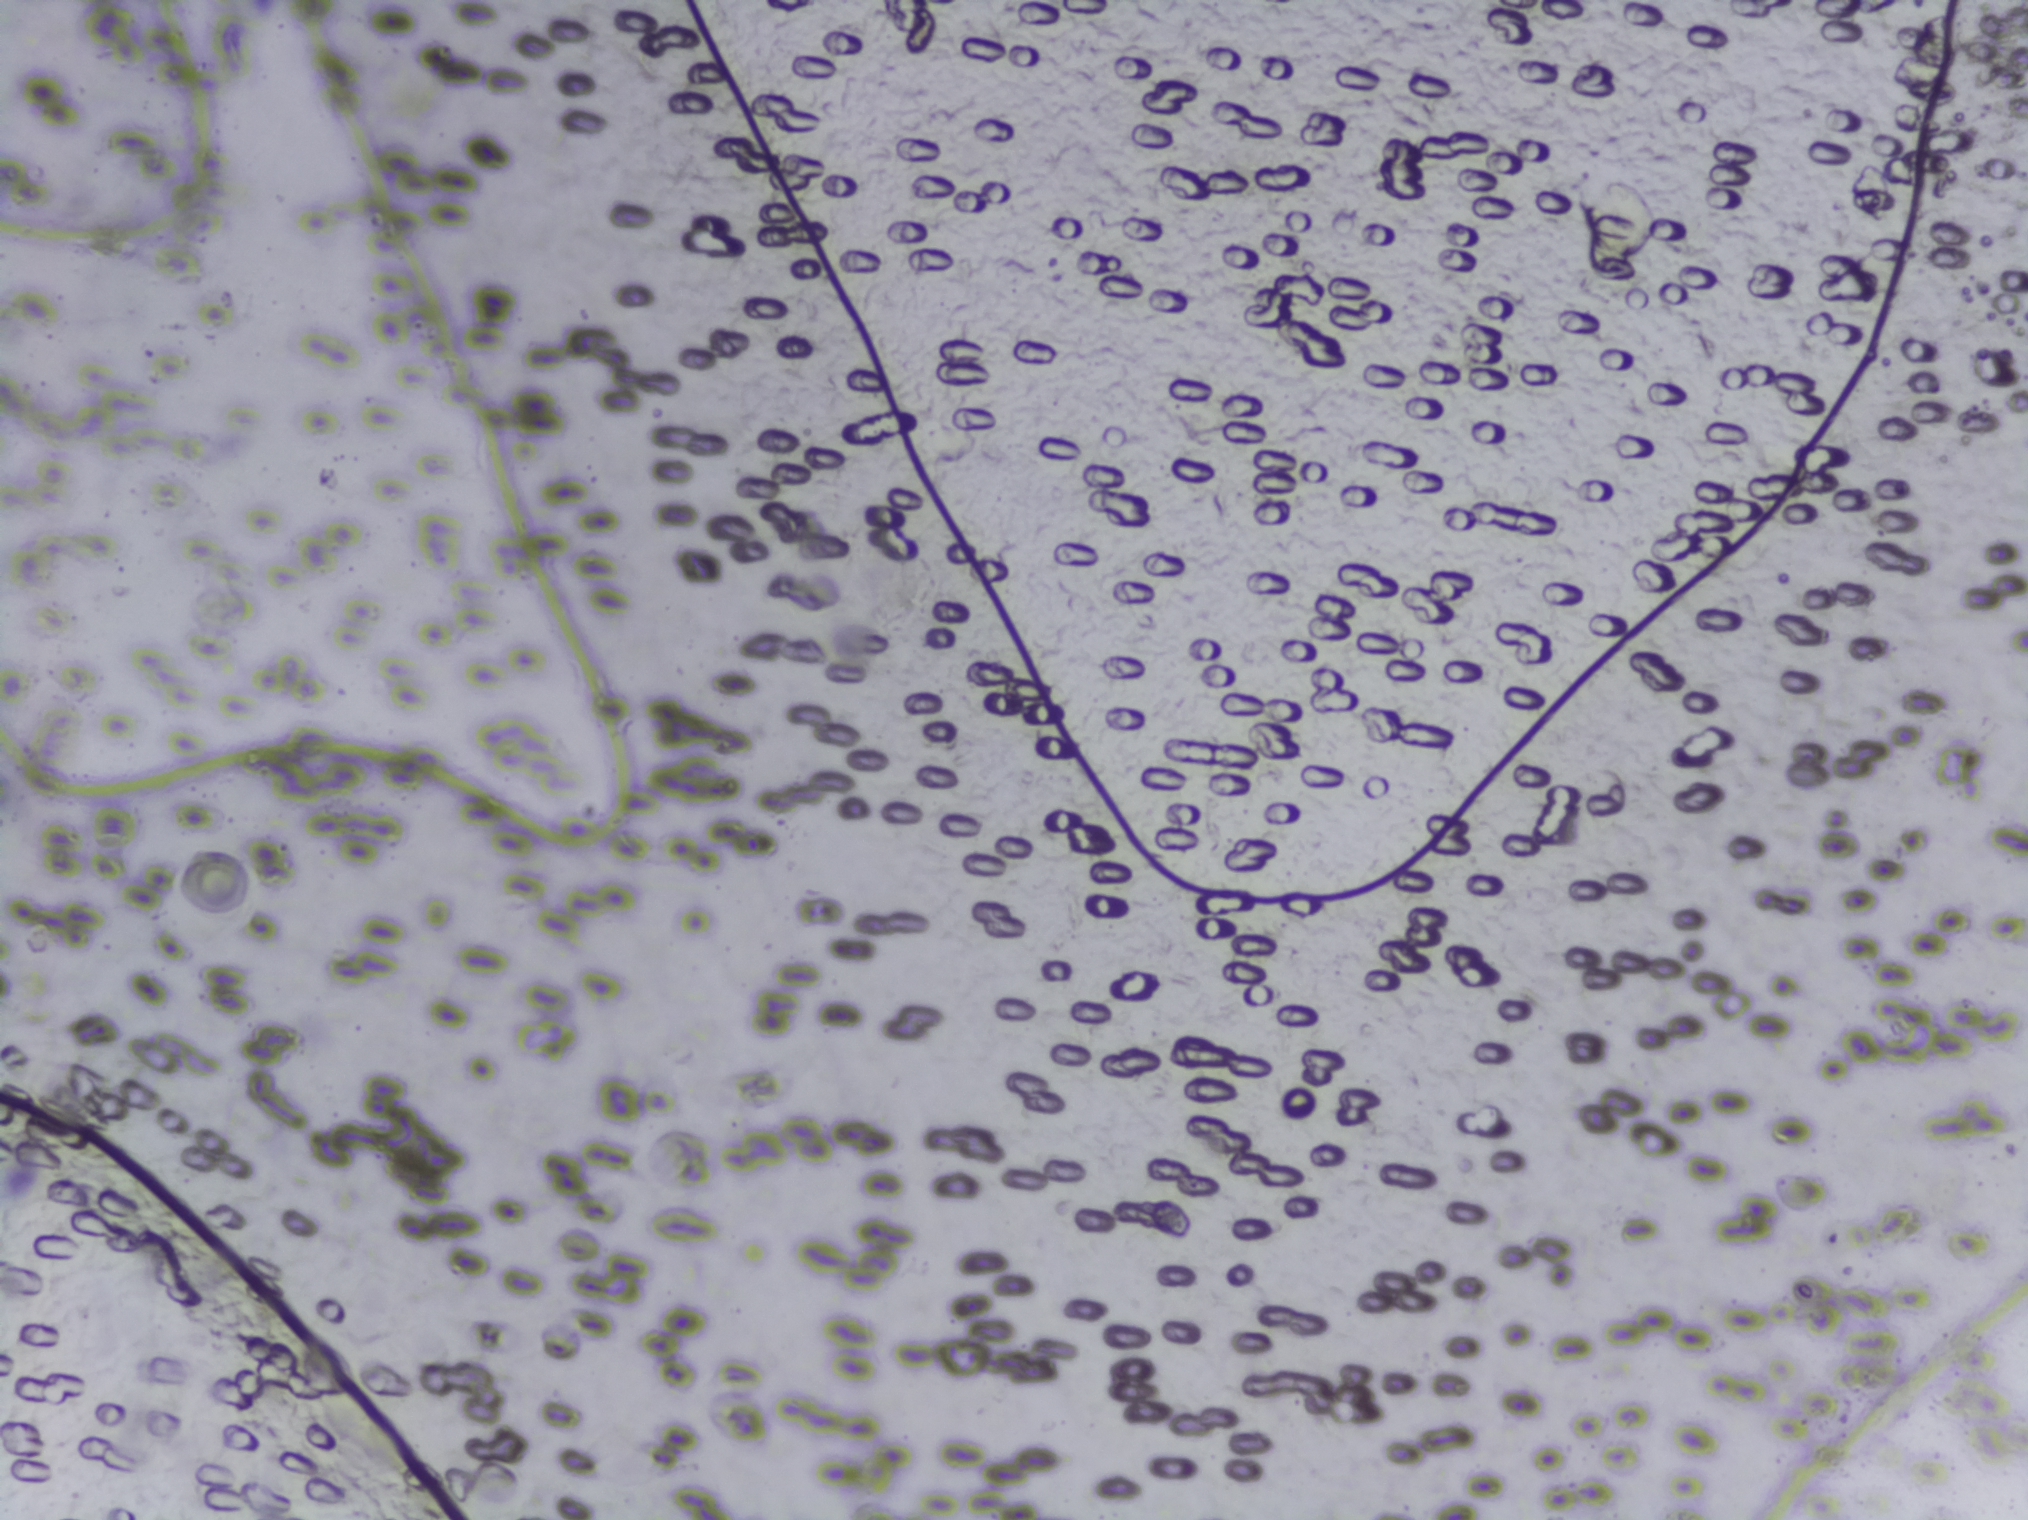
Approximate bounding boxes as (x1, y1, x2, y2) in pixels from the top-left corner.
No Schistosoma egg is outlined in this image's expert annotation.
Urine filtration membrane under a 4× objective, photographed by an automated digital microscope. The field of view is about 1.5 mm × 1.1 mm.